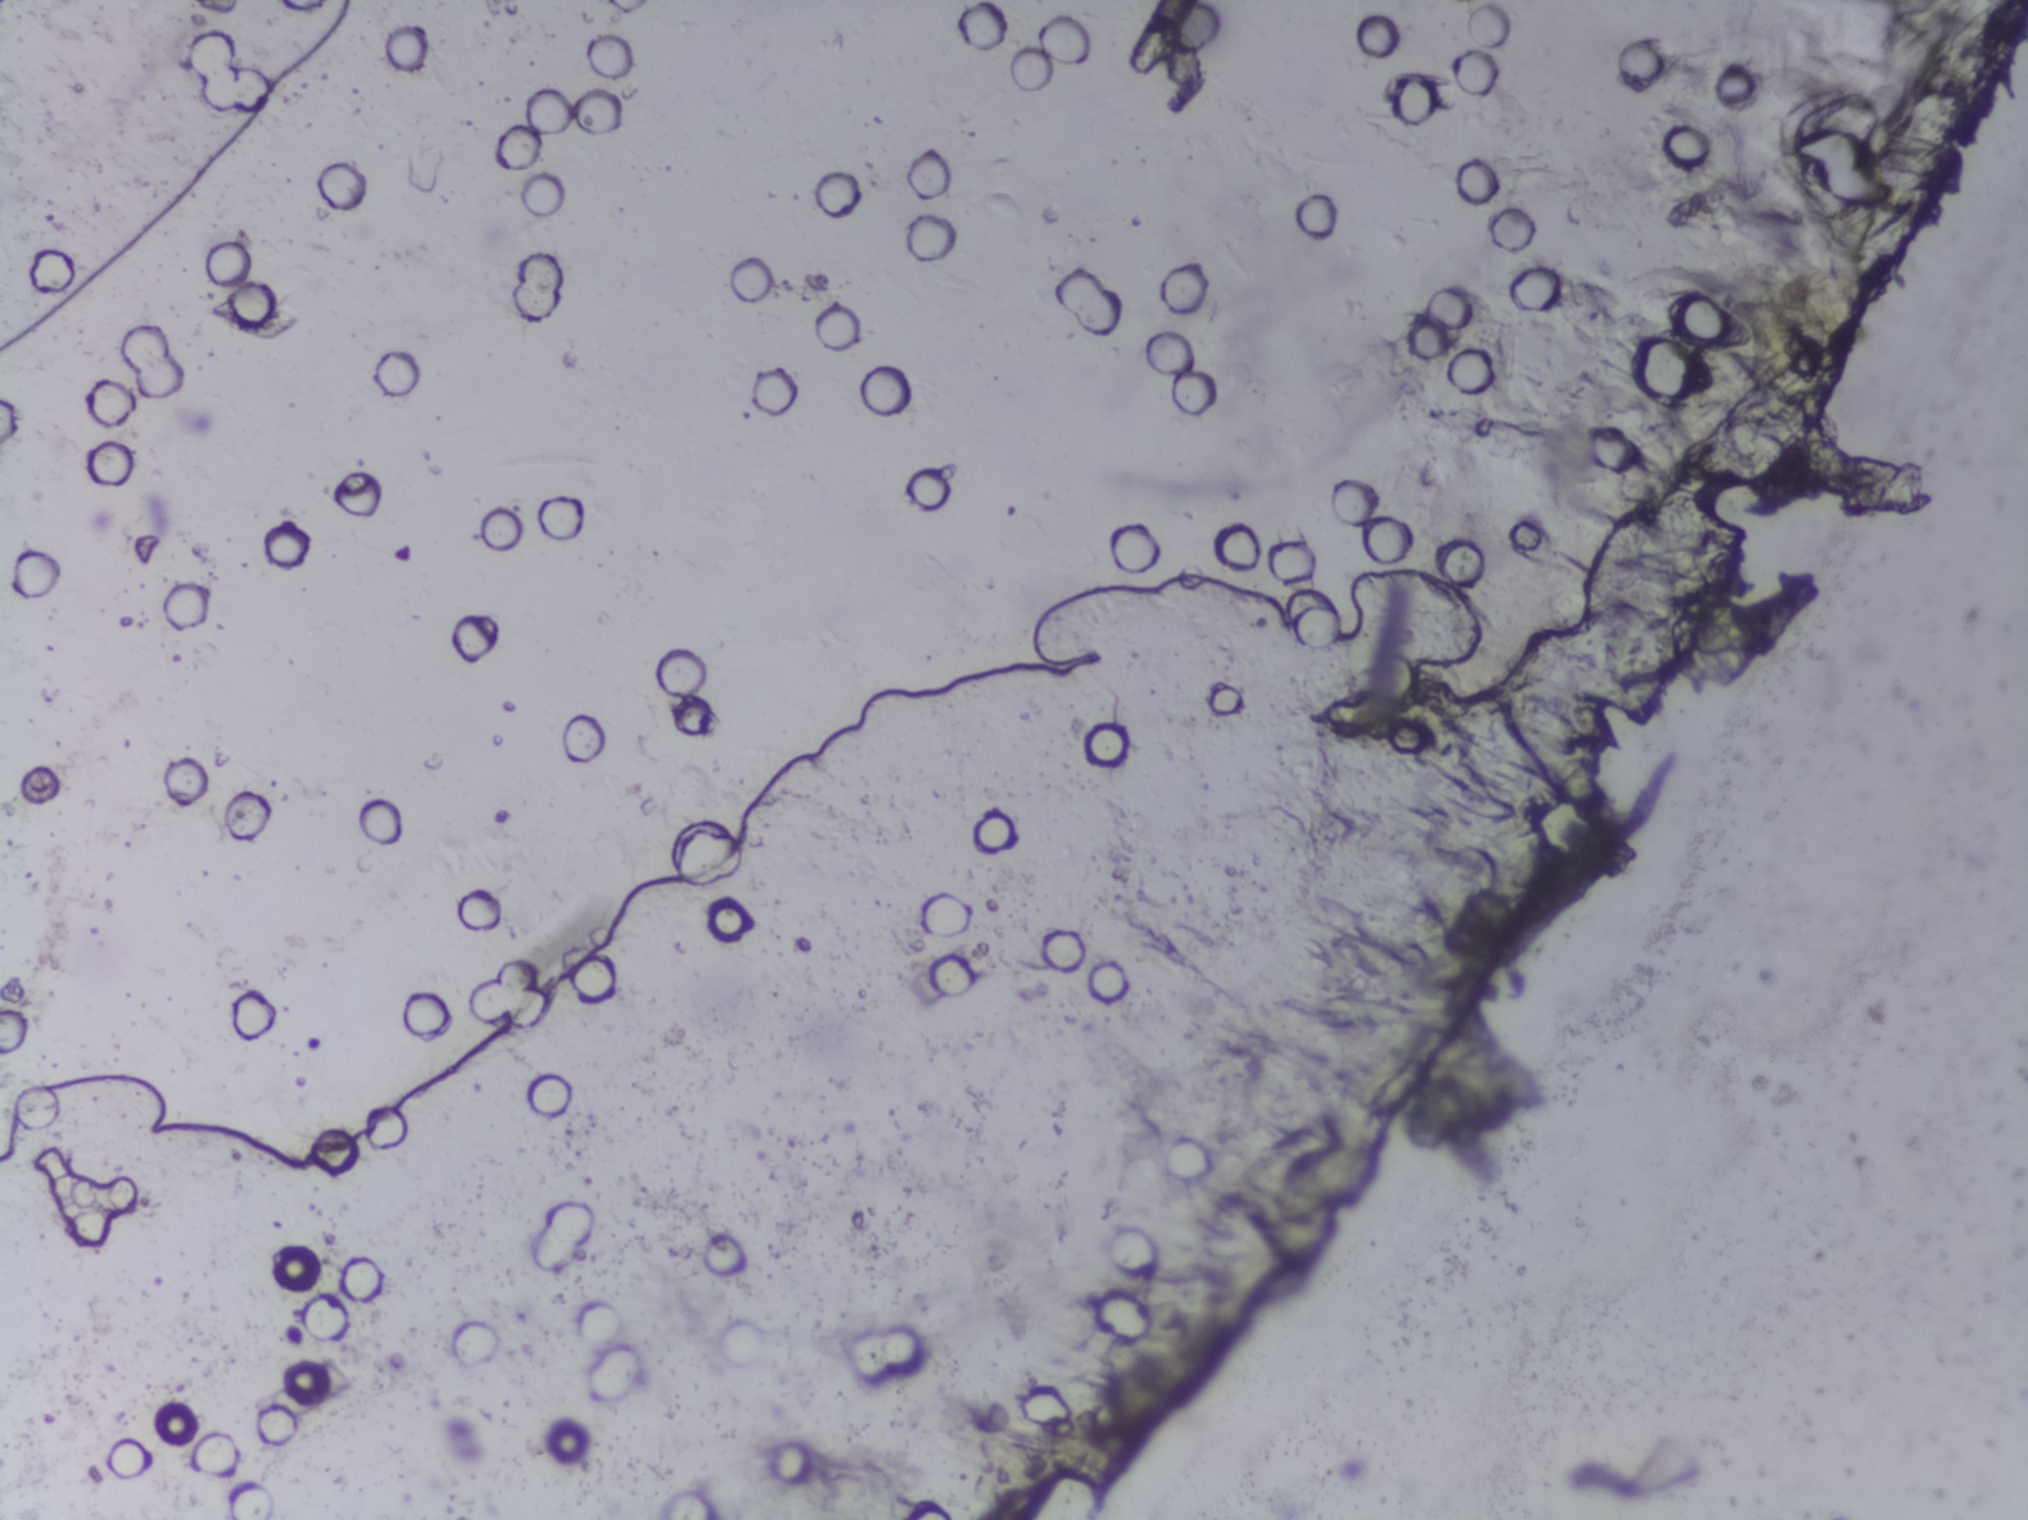
Microscope photograph (4× objective) of a membrane that a urine sample was filtered through.
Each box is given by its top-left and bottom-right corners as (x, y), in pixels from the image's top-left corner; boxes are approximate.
The expert annotation marks no Schistosoma egg in this field of view.